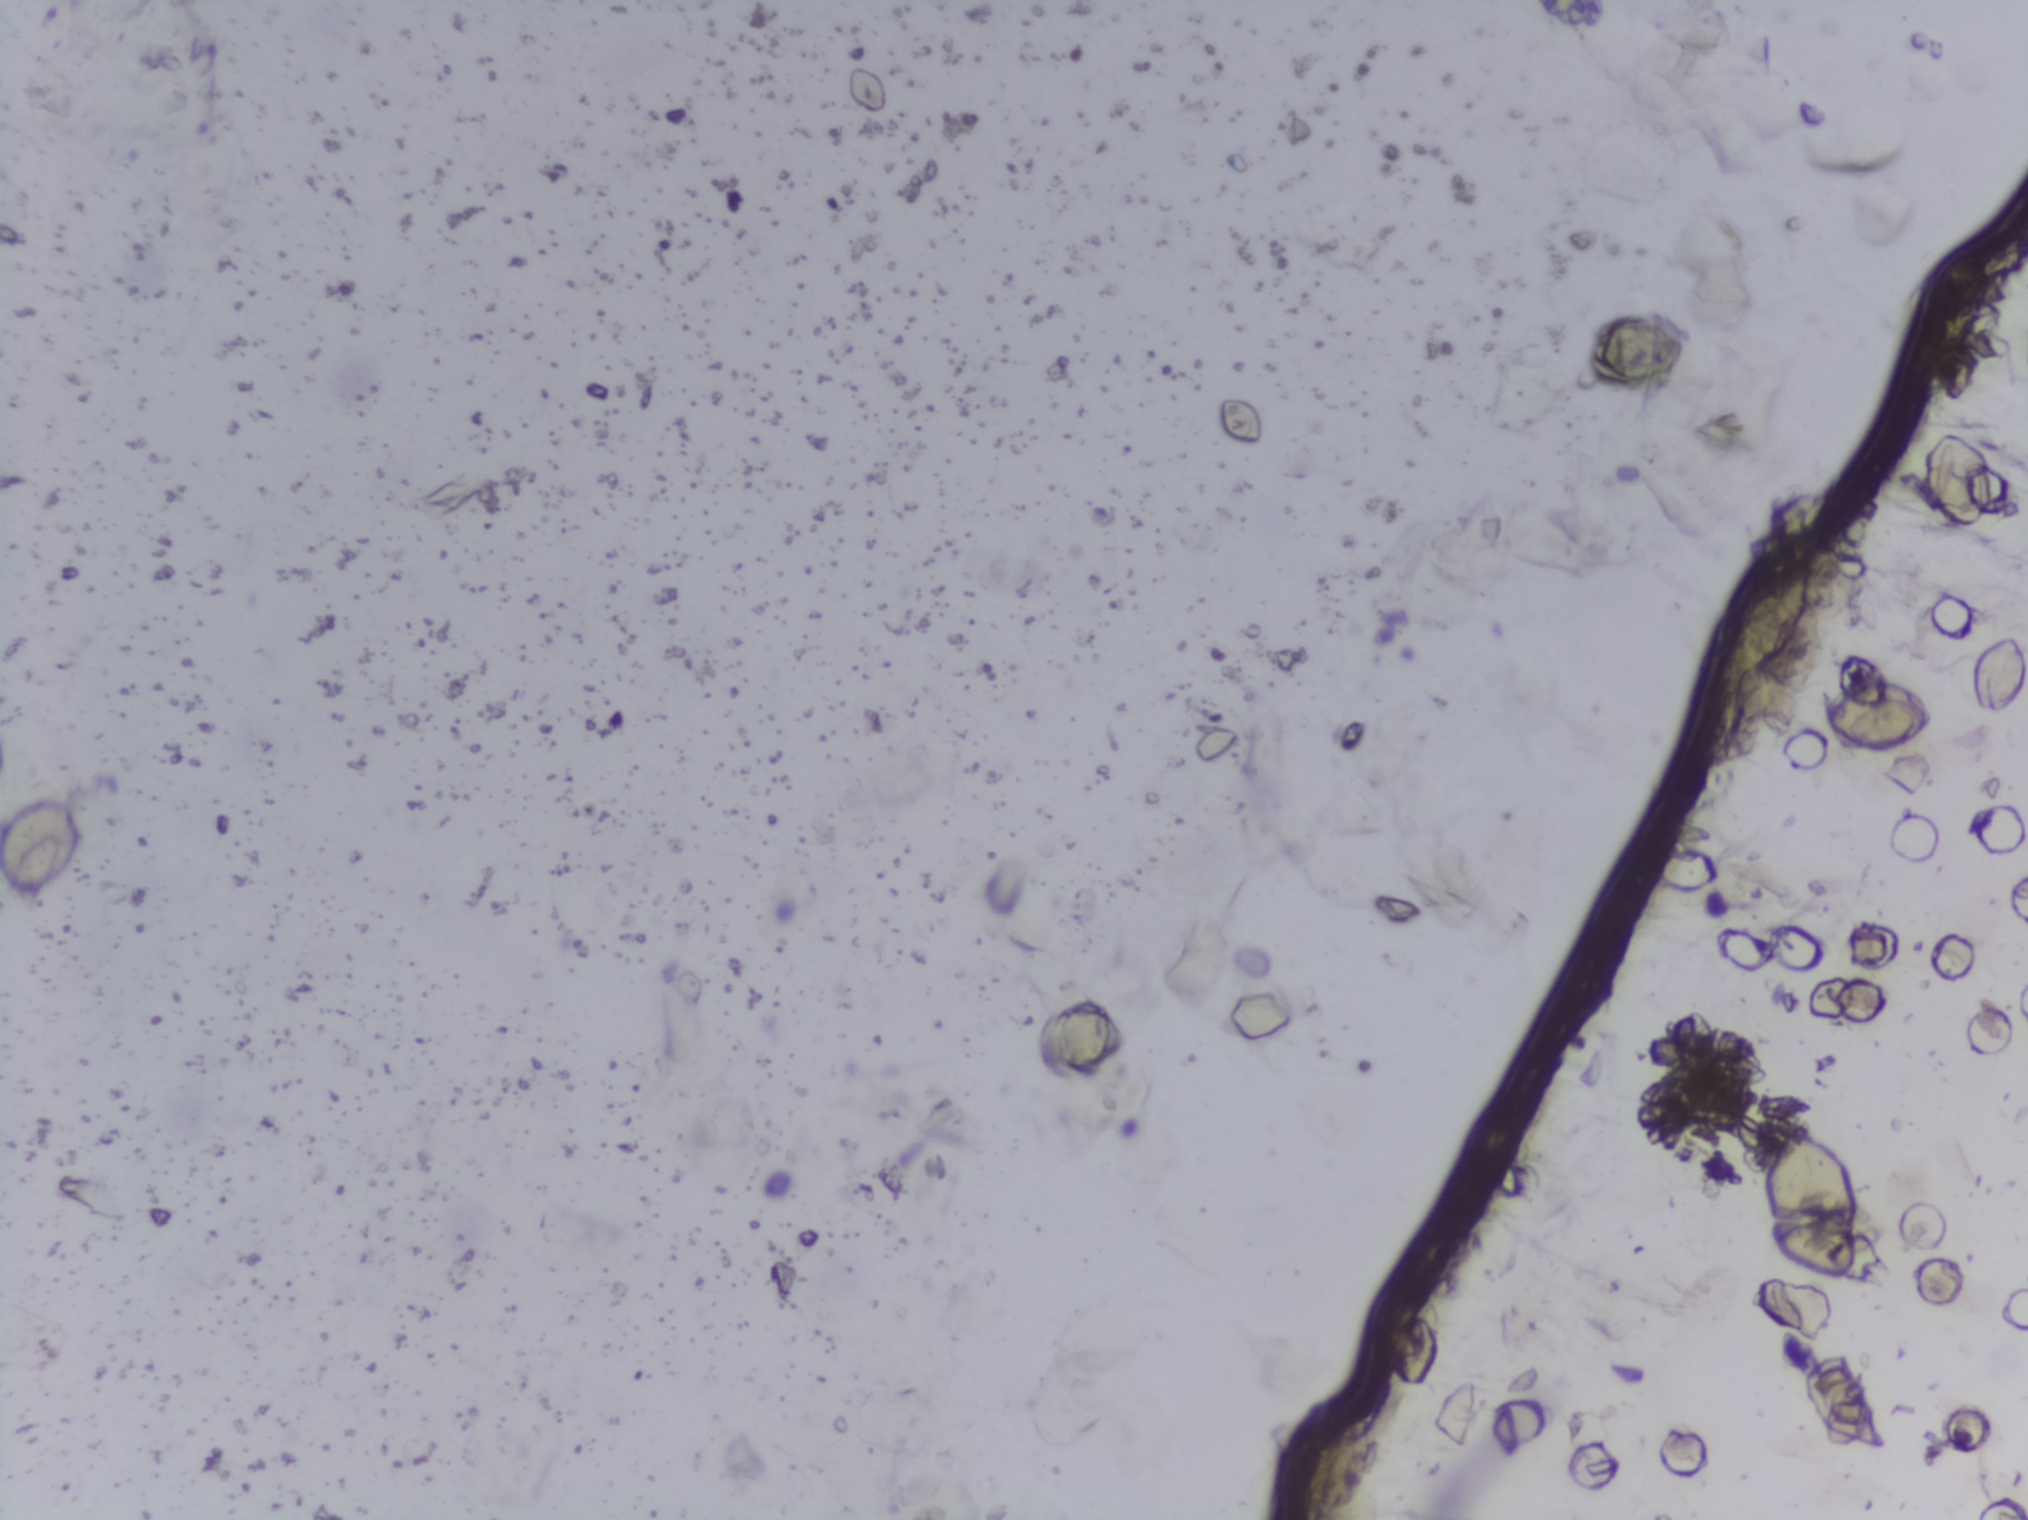
Urine filtration membrane under a 4× objective, photographed by an automated digital microscope.
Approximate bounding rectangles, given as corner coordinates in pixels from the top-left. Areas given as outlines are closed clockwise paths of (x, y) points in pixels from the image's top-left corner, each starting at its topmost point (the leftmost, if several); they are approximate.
Schistosoma eggs: none outlined.